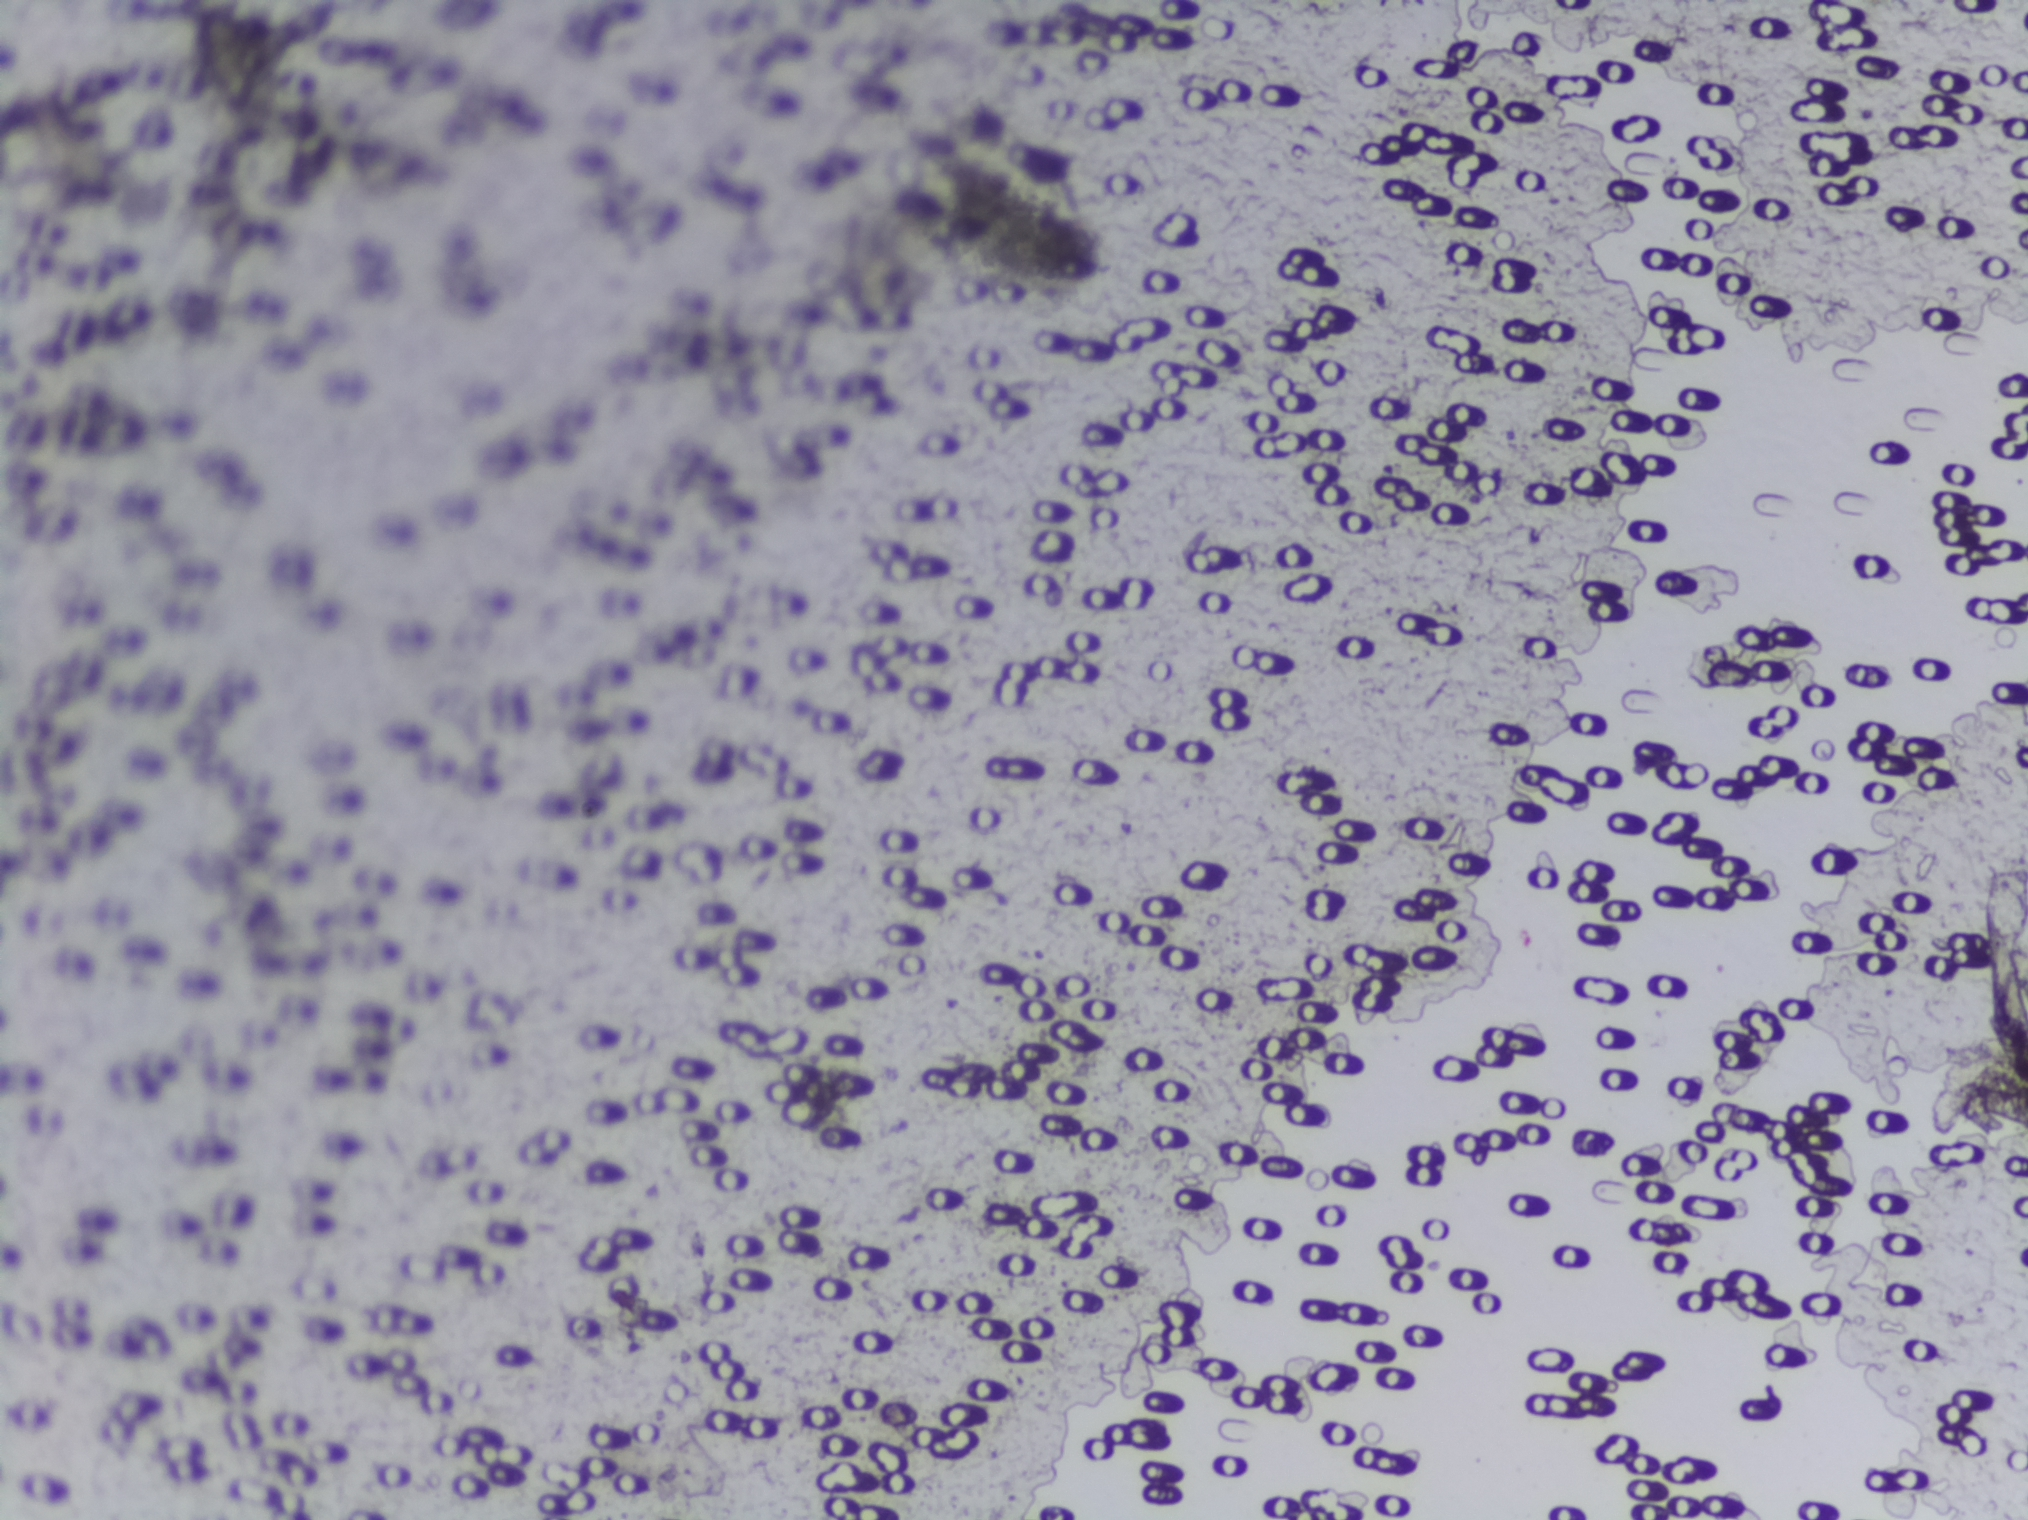
One field of view of a urine filter membrane, 4× objective, 2028 × 1520 pixels.
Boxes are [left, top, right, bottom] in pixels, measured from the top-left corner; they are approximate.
Findings: two areas outlined as Schistosoma eggs. Locations, left to right: [863, 96, 1112, 304]; [1948, 855, 2027, 1131] (reaching the right edge of the frame). Marked pixels, not the boxes around them: about 1.9% of the image. An outlined area can hold more than one egg.